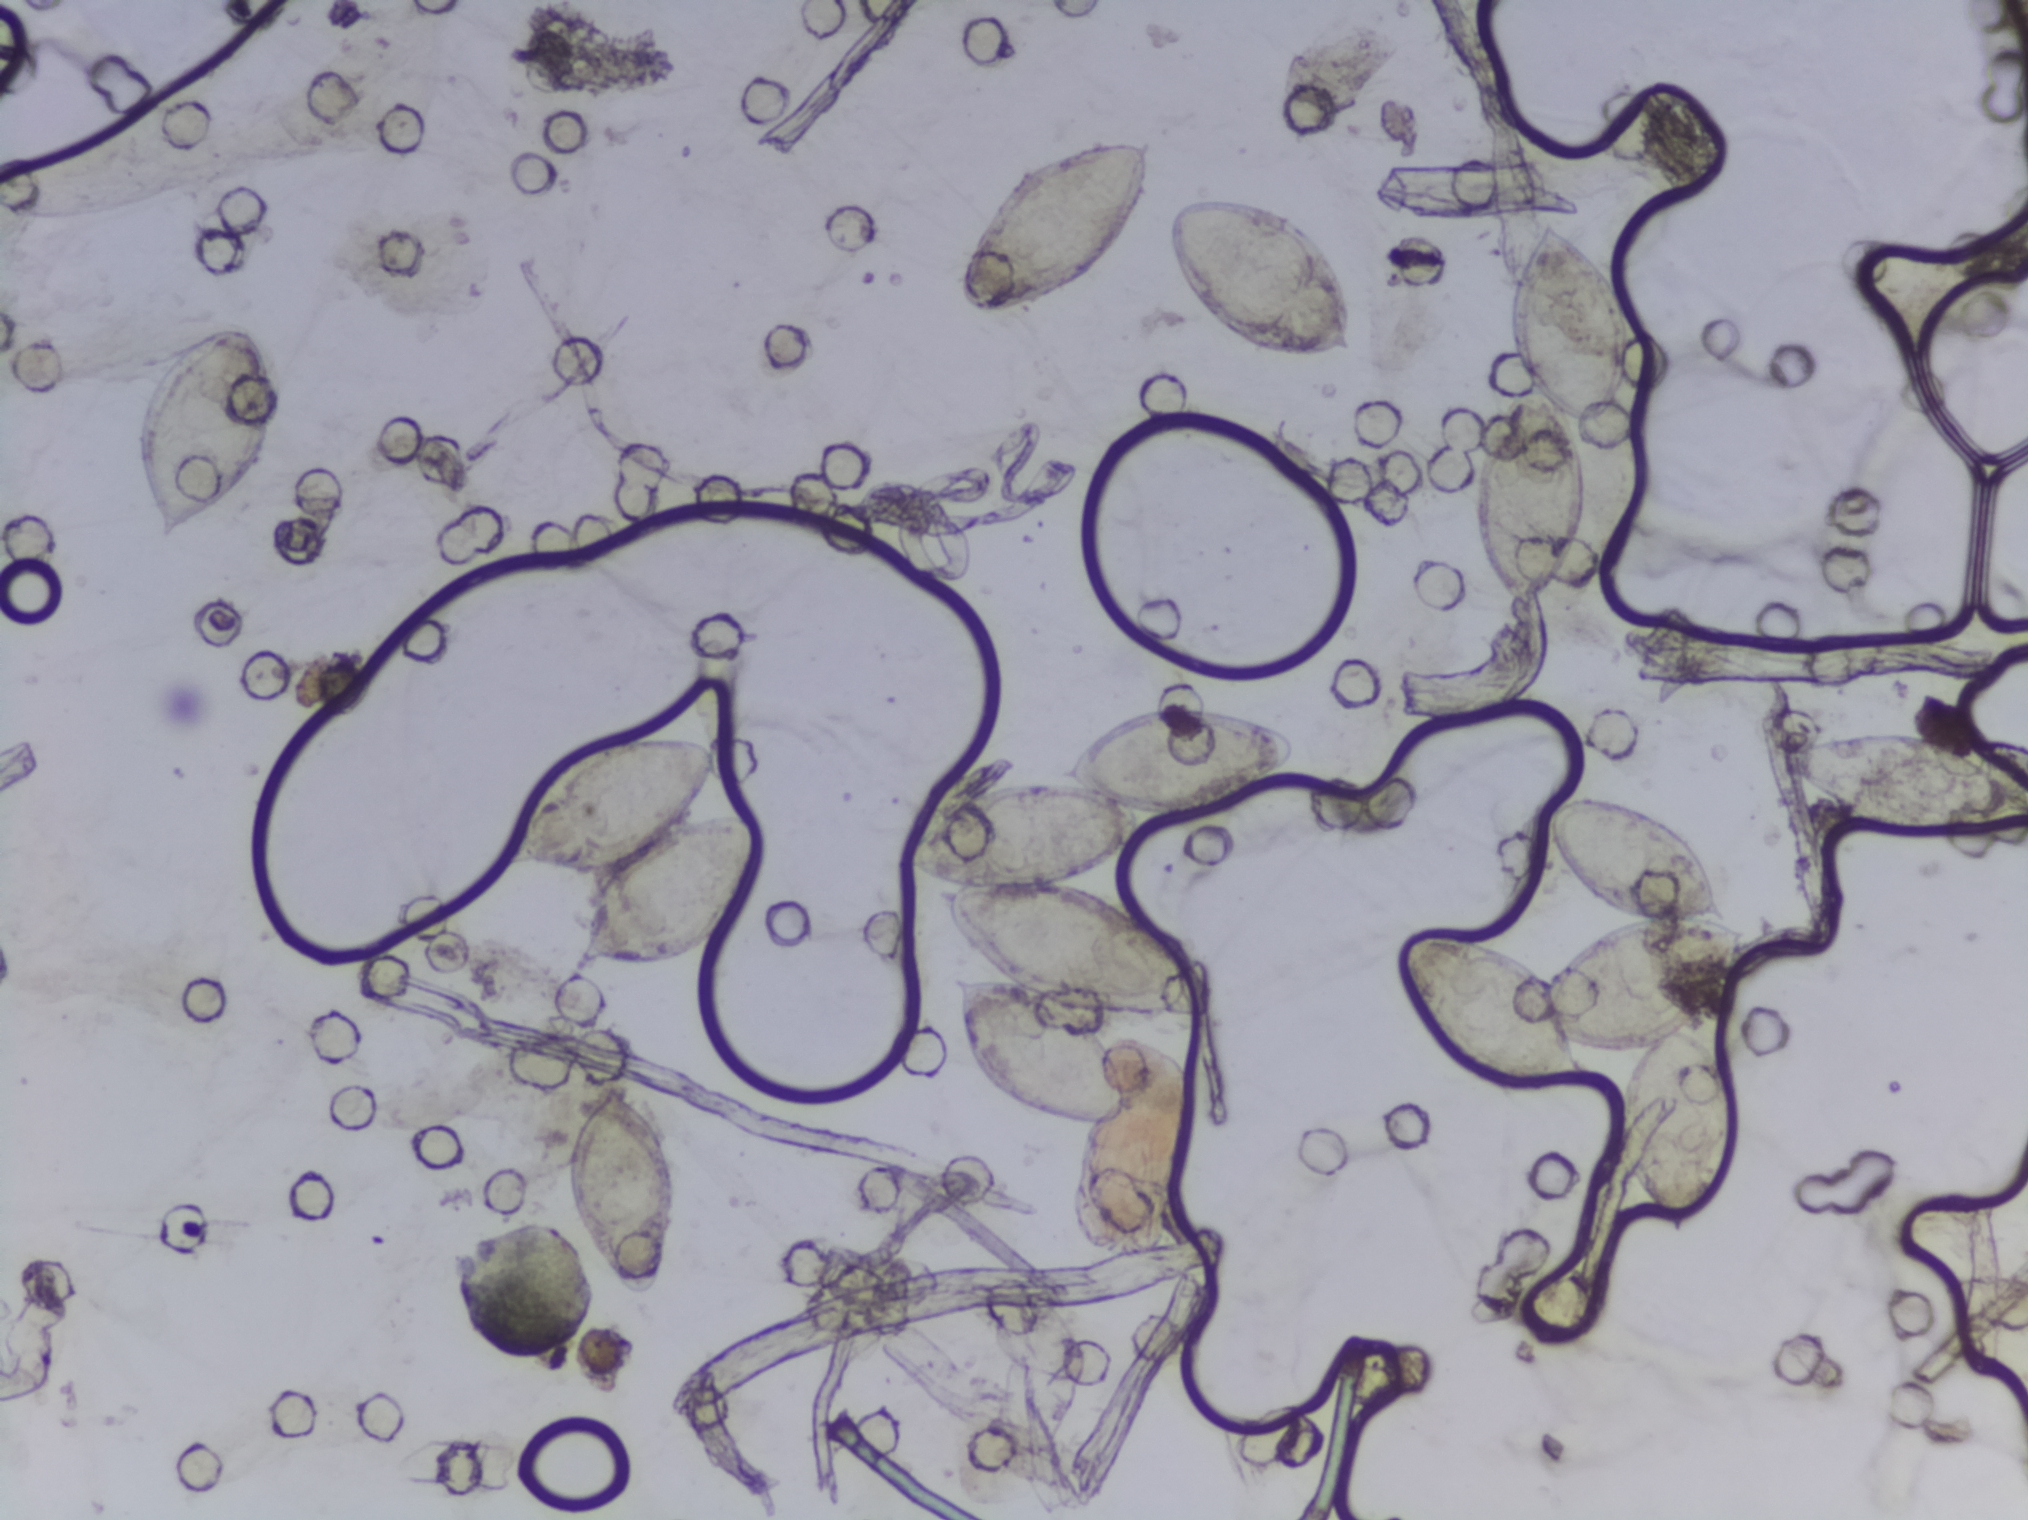
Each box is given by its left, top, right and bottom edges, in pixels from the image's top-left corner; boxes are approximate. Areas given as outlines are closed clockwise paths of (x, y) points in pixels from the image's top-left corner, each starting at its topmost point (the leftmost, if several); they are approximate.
The expert annotation outlines Schistosoma eggs in nine areas, left to right: box (left=133, top=326, right=274, bottom=544); box (left=500, top=729, right=764, bottom=967); box (left=560, top=1079, right=678, bottom=1296); outline (1160, 703), (1243, 710), (1289, 734), (1297, 764), (1227, 820), (1163, 834), (1138, 832), (1116, 863), (1081, 879), (1169, 922), (1199, 955), (1209, 998), (1192, 1020), (1098, 1023), (1125, 1060), (1127, 1117), (1113, 1124), (1034, 1124), (974, 1074), (962, 1050), (951, 969), (992, 967), (948, 926), (930, 880), (895, 871), (894, 861), (915, 825), (983, 780), (1002, 772), (1053, 773), (1058, 757), (1082, 734) (a cluster of eggs); box (left=958, top=136, right=1151, bottom=319); box (left=1170, top=190, right=1355, bottom=363); outline (1576, 786), (1628, 796), (1671, 814), (1704, 852), (1728, 923), (1747, 929), (1741, 977), (1708, 1027), (1733, 1085), (1736, 1139), (1718, 1194), (1694, 1228), (1678, 1238), (1635, 1184), (1620, 1150), (1623, 1099), (1642, 1054), (1589, 1052), (1596, 1073), (1570, 1087), (1501, 1090), (1463, 1072), (1435, 1048), (1403, 979), (1402, 952), (1420, 929), (1471, 934), (1550, 970), (1577, 940), (1607, 925), (1556, 869), (1547, 849), (1545, 808), (1555, 793) (a cluster of eggs); box (left=1464, top=219, right=1629, bottom=611); box (left=1772, top=725, right=2027, bottom=845) (reaching the right edge of the frame). A single outlined area may contain several eggs.
Urine filter membrane photographed through a 4× microscope objective. The field of view is about 1.5 mm × 1.1 mm.